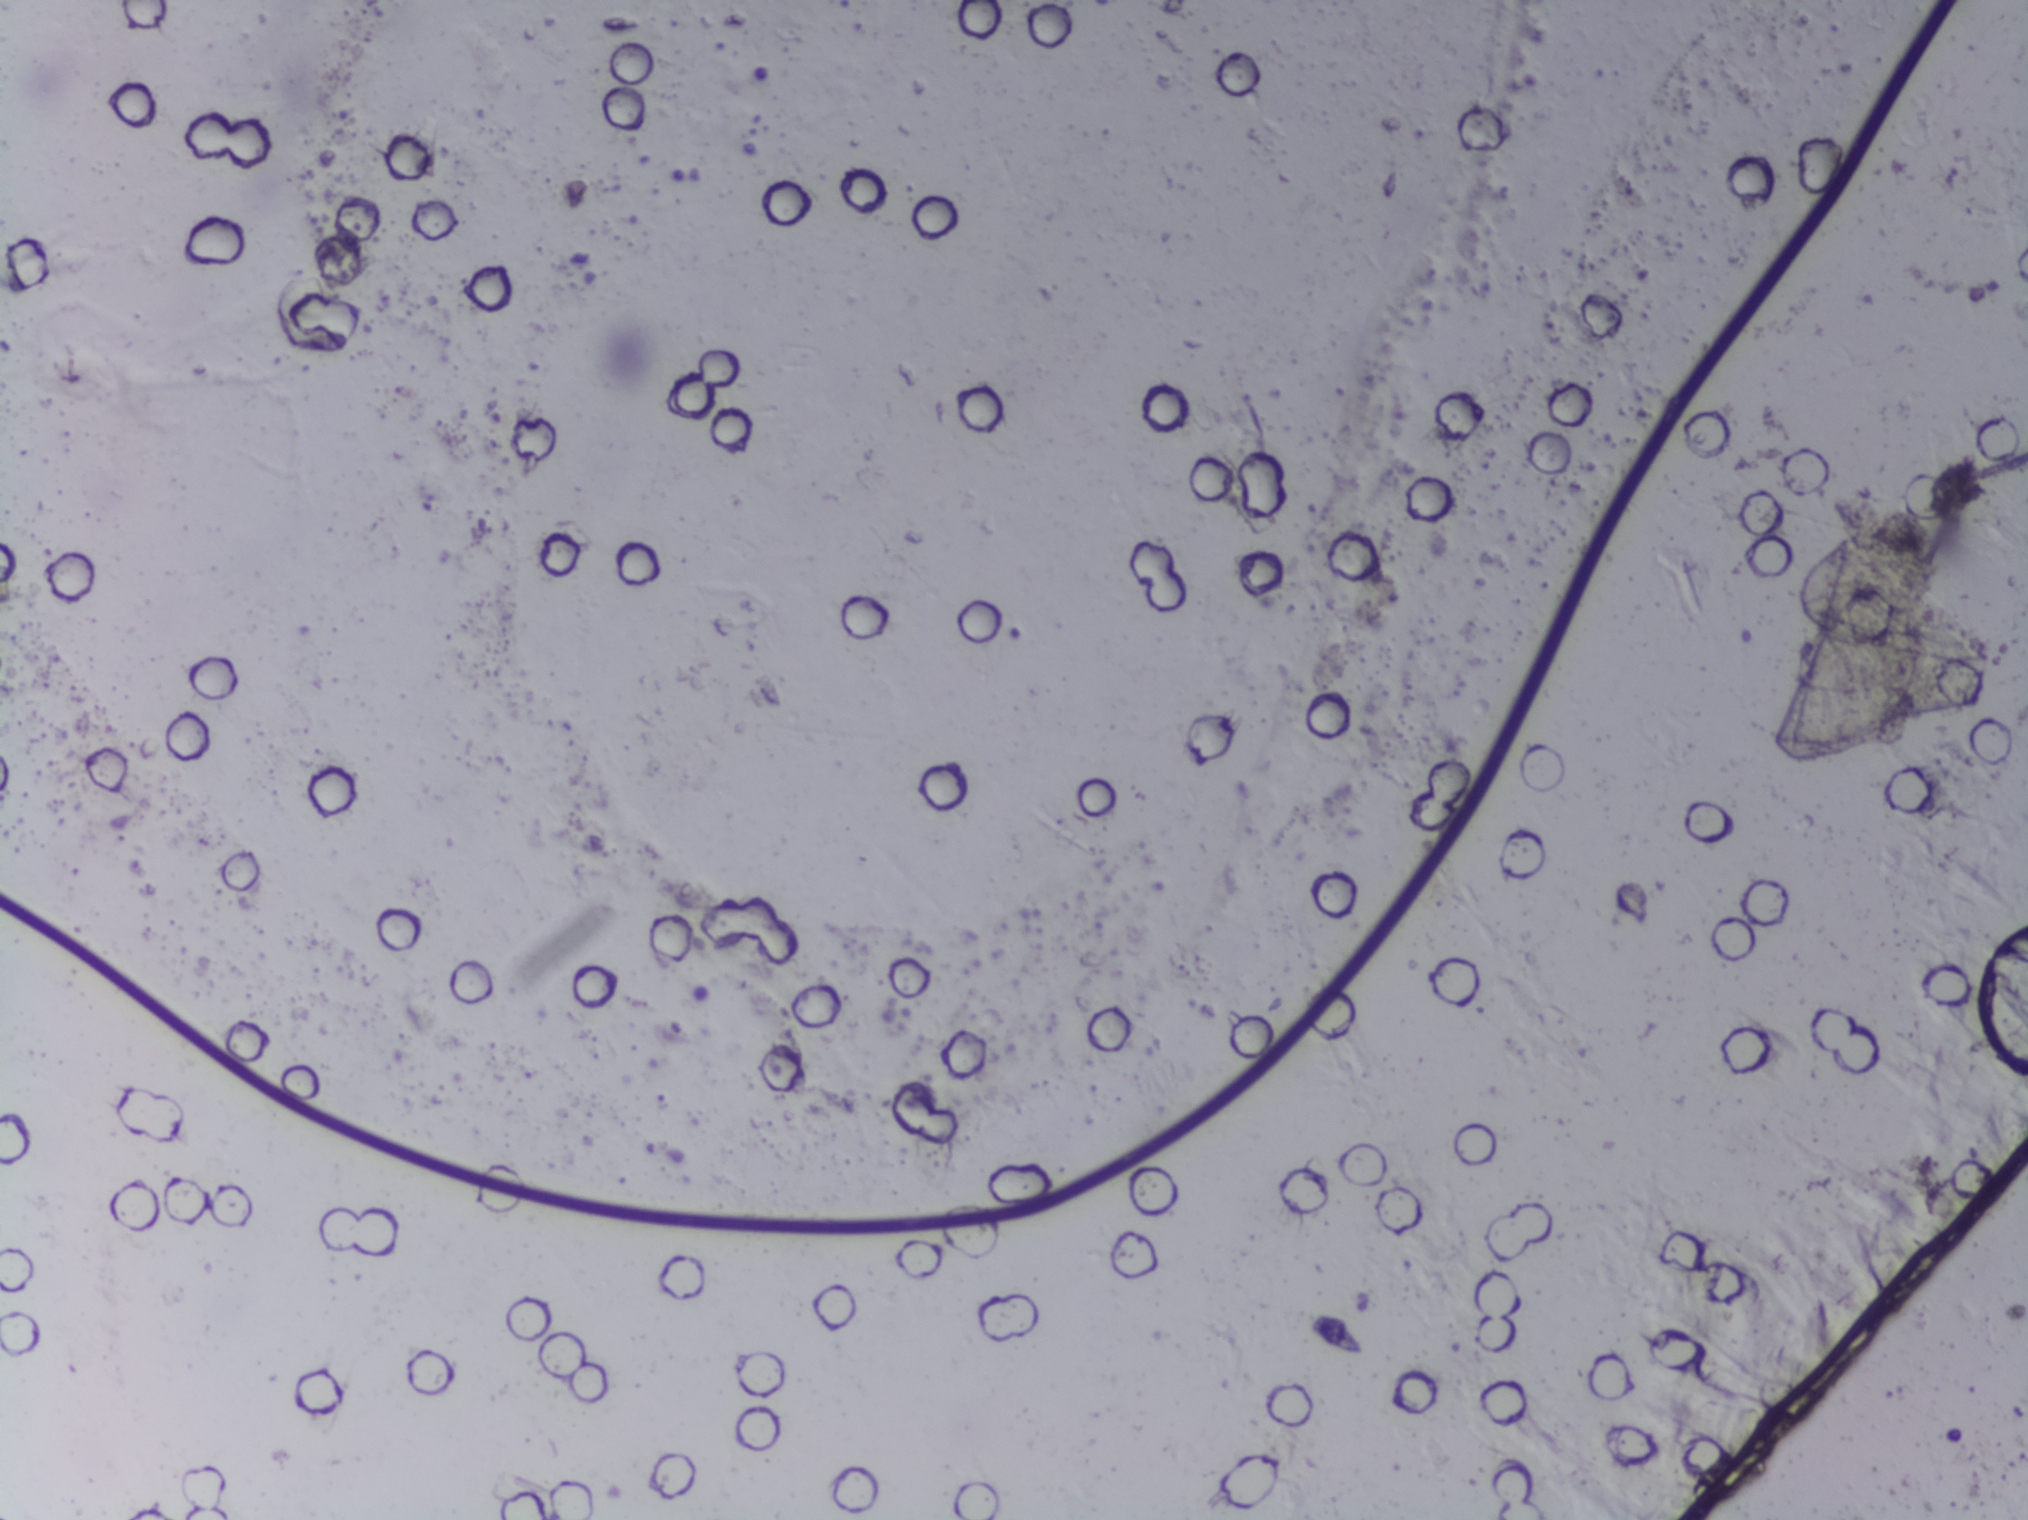
Urine filtration membrane under a 4× objective, photographed by an automated digital microscope.
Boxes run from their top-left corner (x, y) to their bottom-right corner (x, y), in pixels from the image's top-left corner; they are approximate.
No Schistosoma egg is outlined in this image's expert annotation.